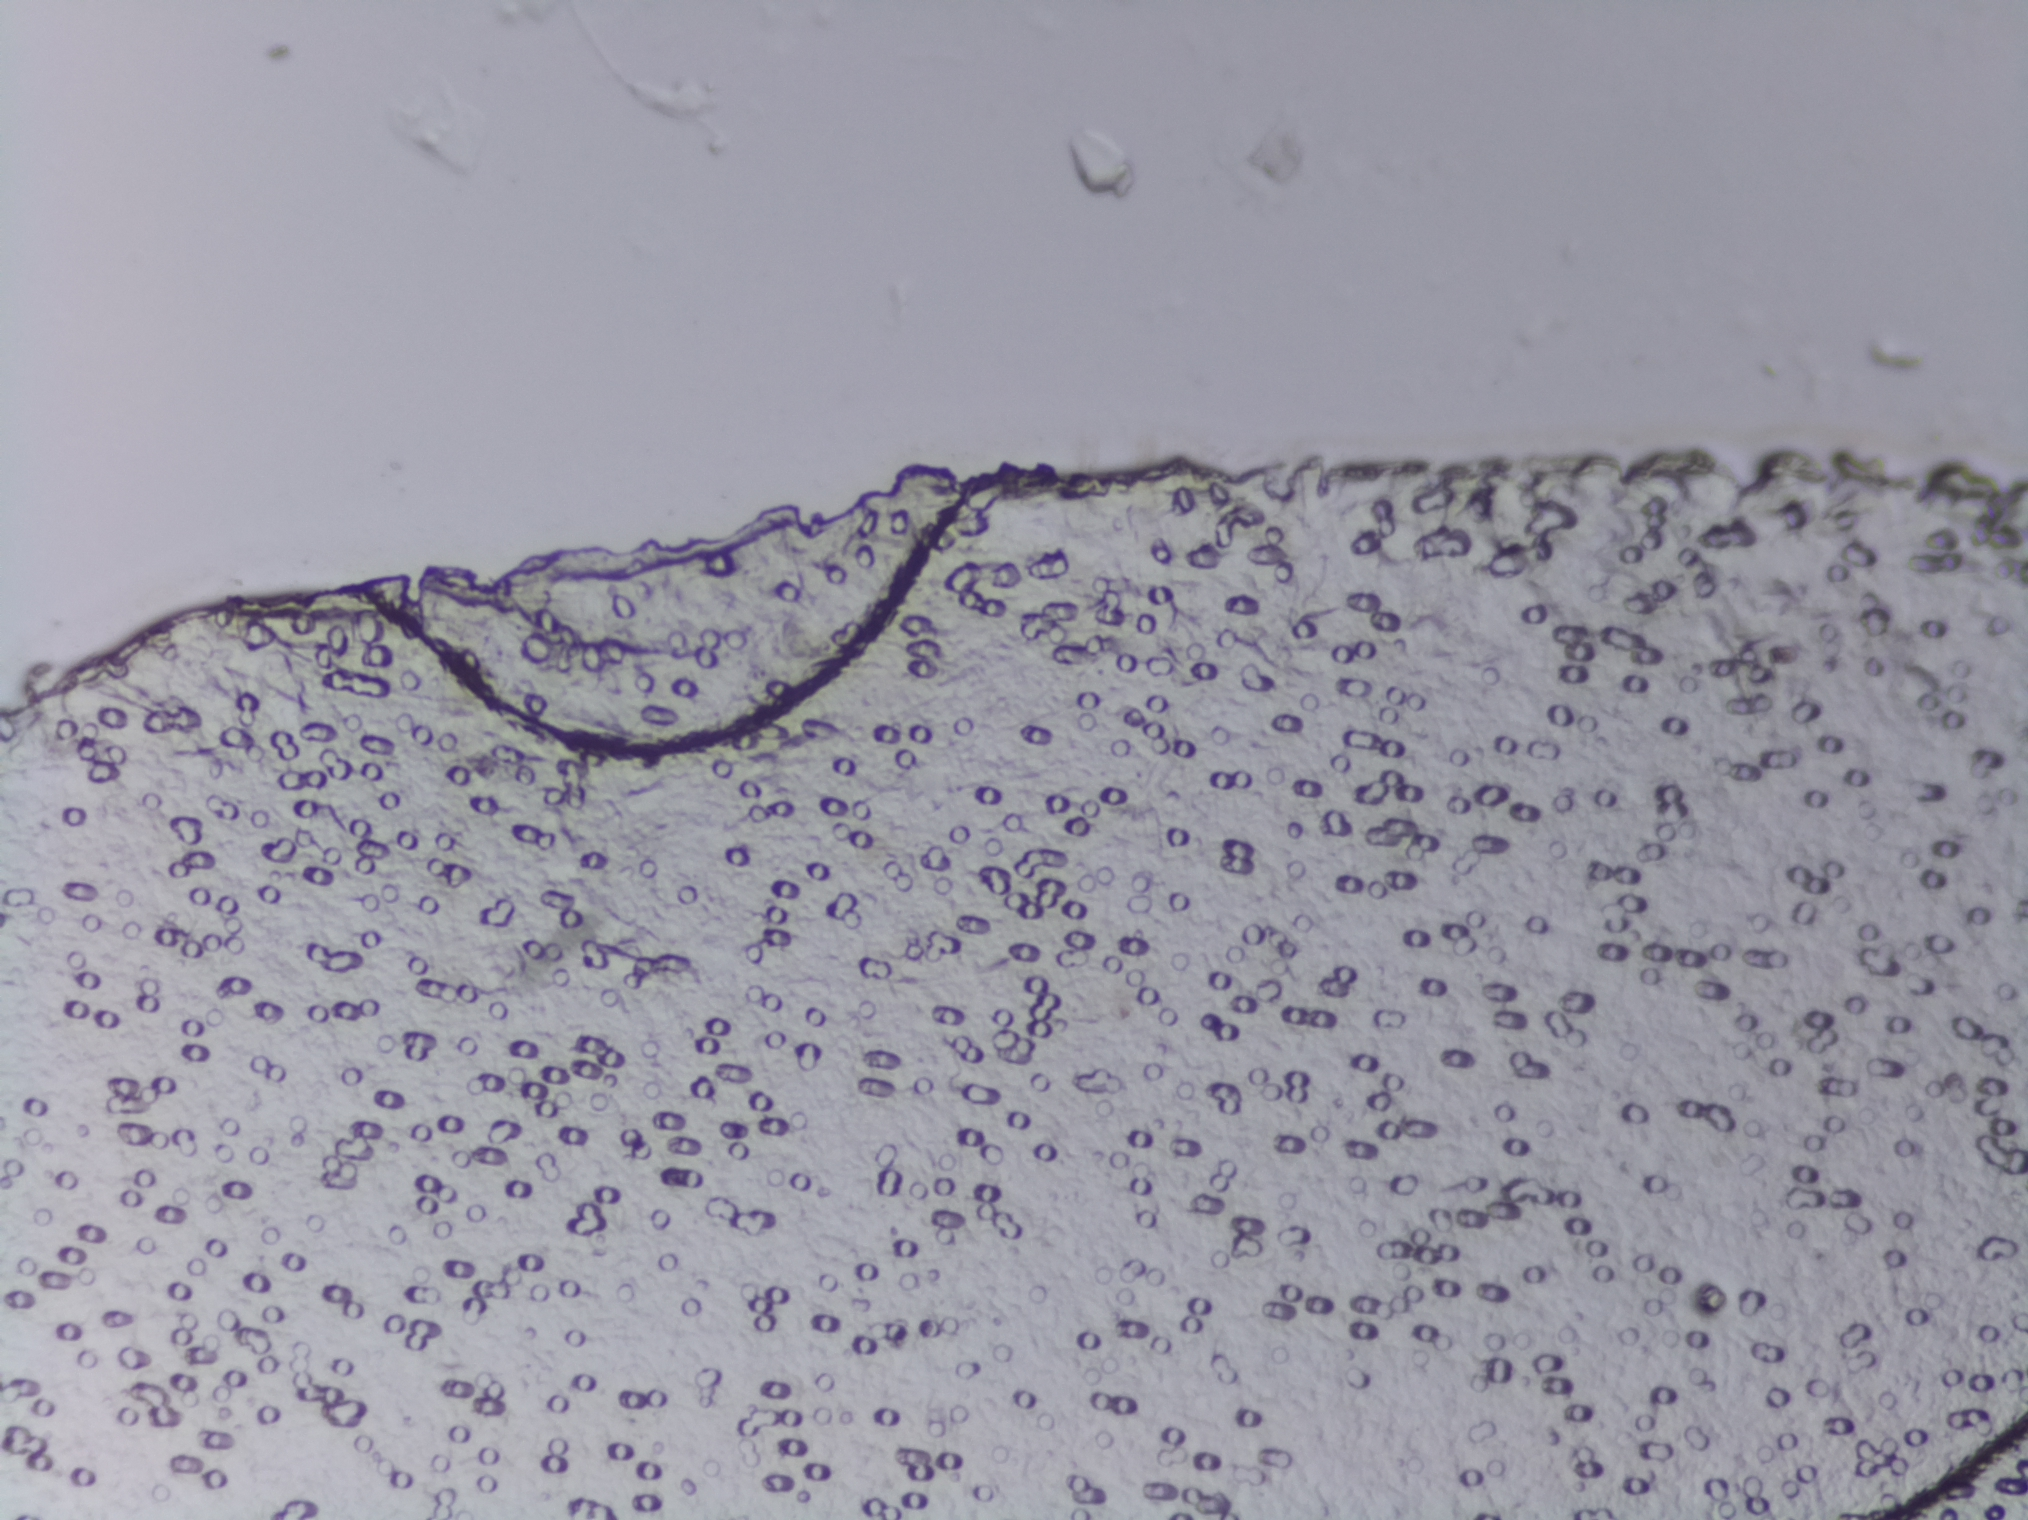
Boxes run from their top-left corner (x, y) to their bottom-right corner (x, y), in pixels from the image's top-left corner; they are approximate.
No area of this image was outlined as a Schistosoma egg.
One field of view of a urine filter membrane, 4× objective, 2028 × 1520 pixels.